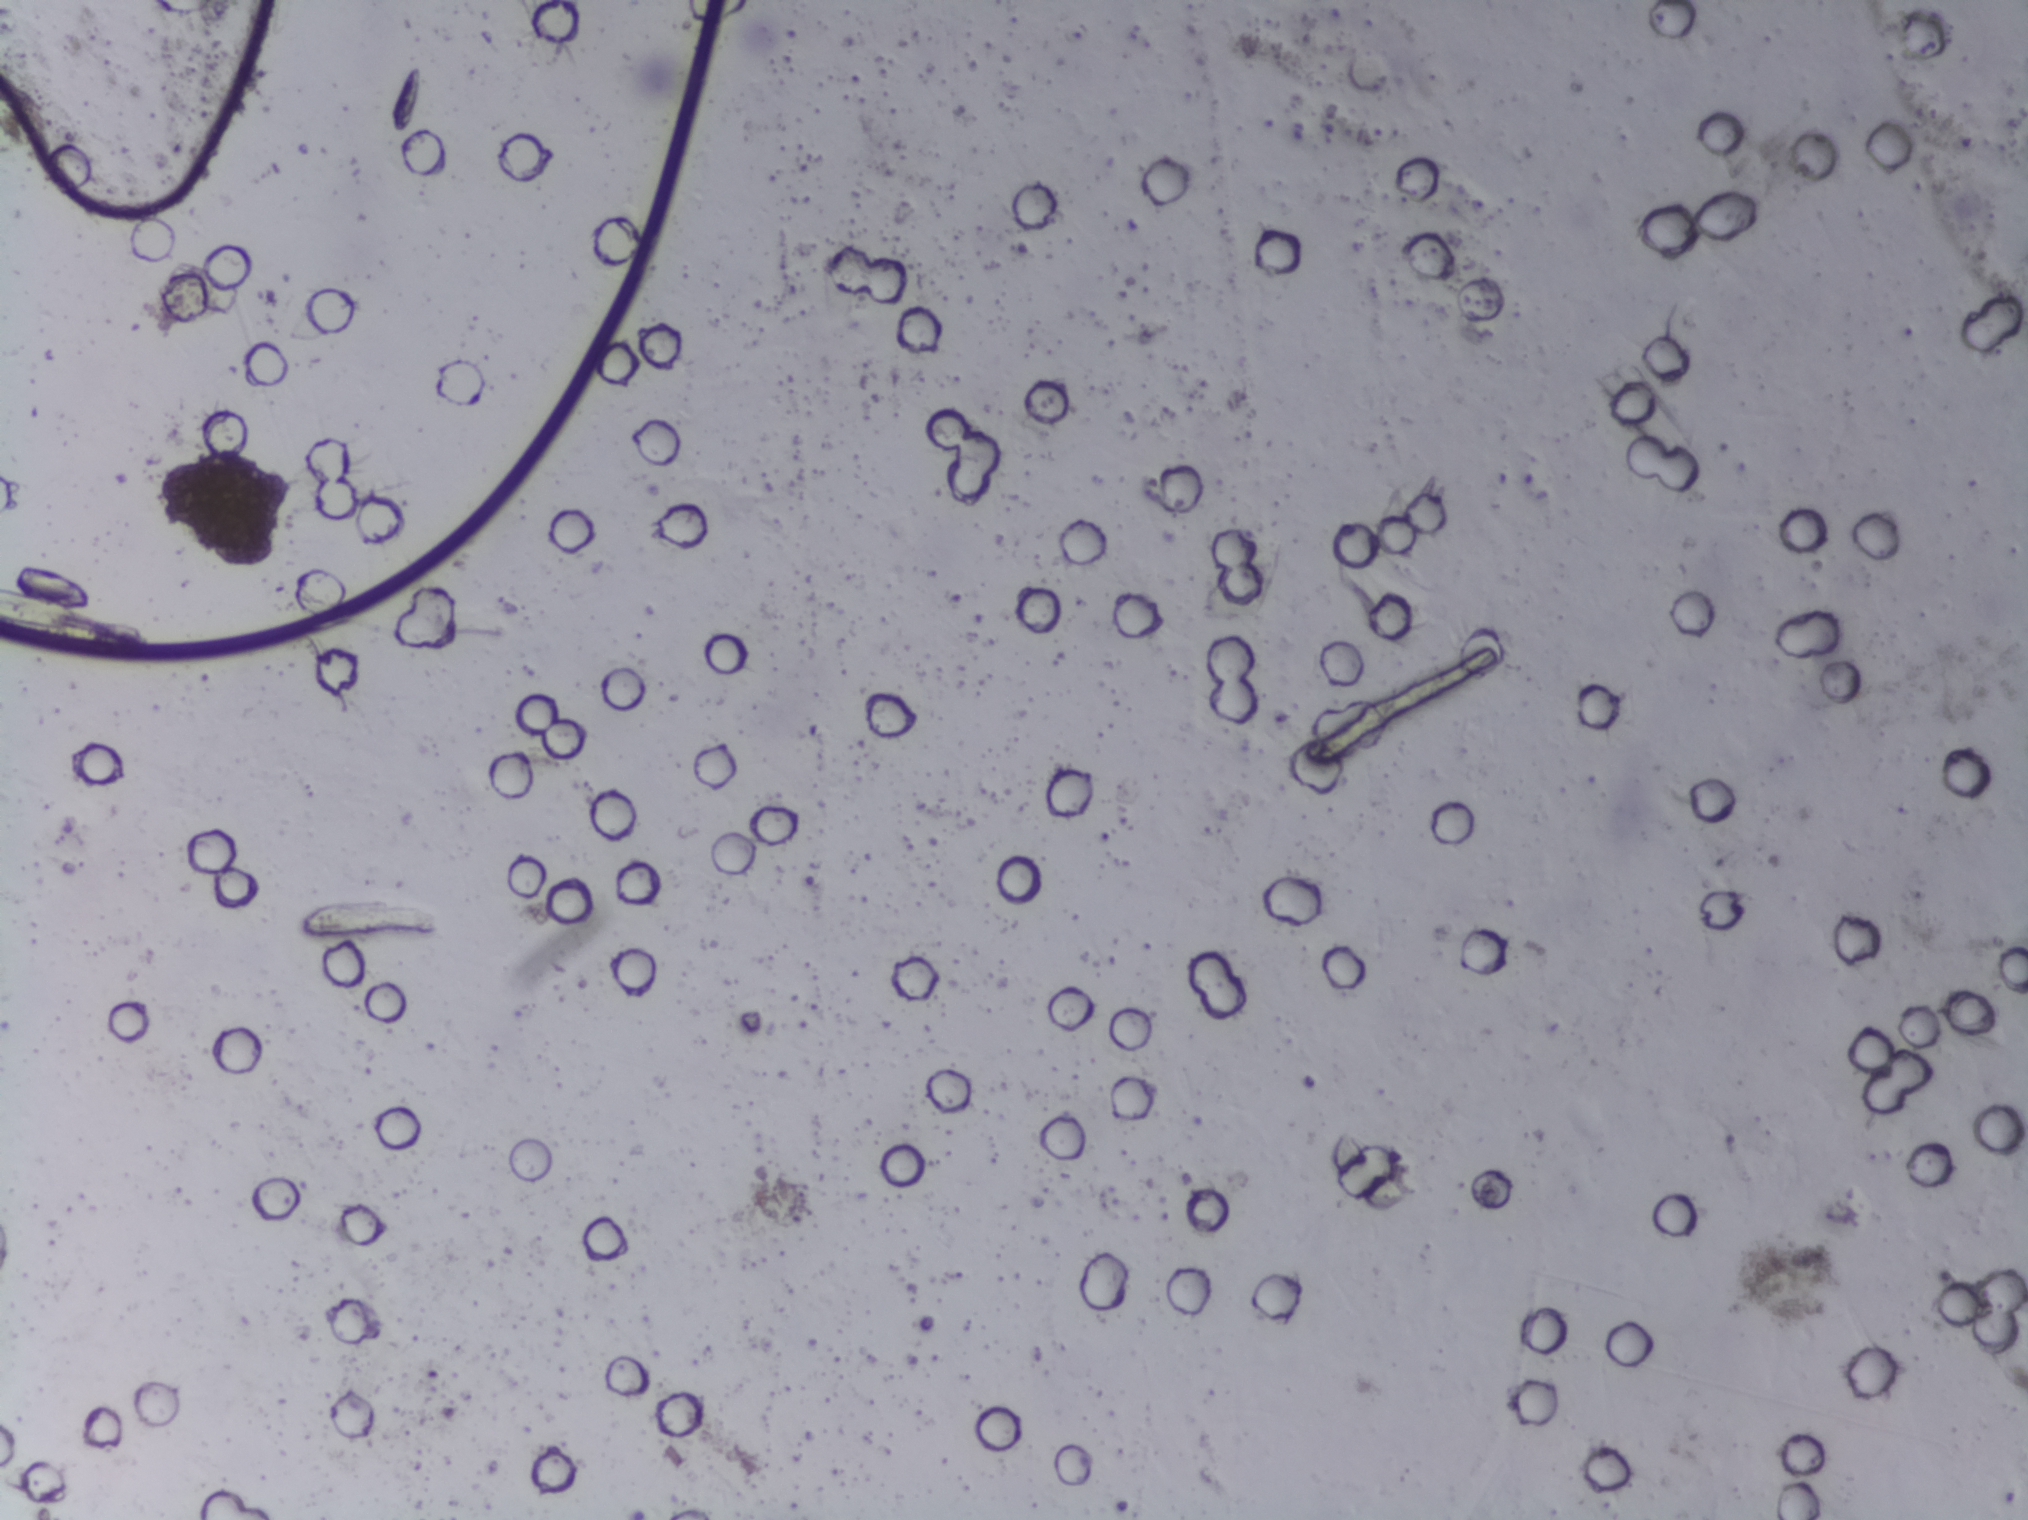
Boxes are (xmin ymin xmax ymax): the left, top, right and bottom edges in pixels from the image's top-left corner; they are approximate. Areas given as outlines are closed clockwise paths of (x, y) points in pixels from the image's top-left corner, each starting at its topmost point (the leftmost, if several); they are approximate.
The expert annotation marks no Schistosoma egg in this field of view.
Photograph from an automated digital microscope: urine filter membrane, 4× objective. The image covers about 1.5 × 1.1 mm of the membrane.